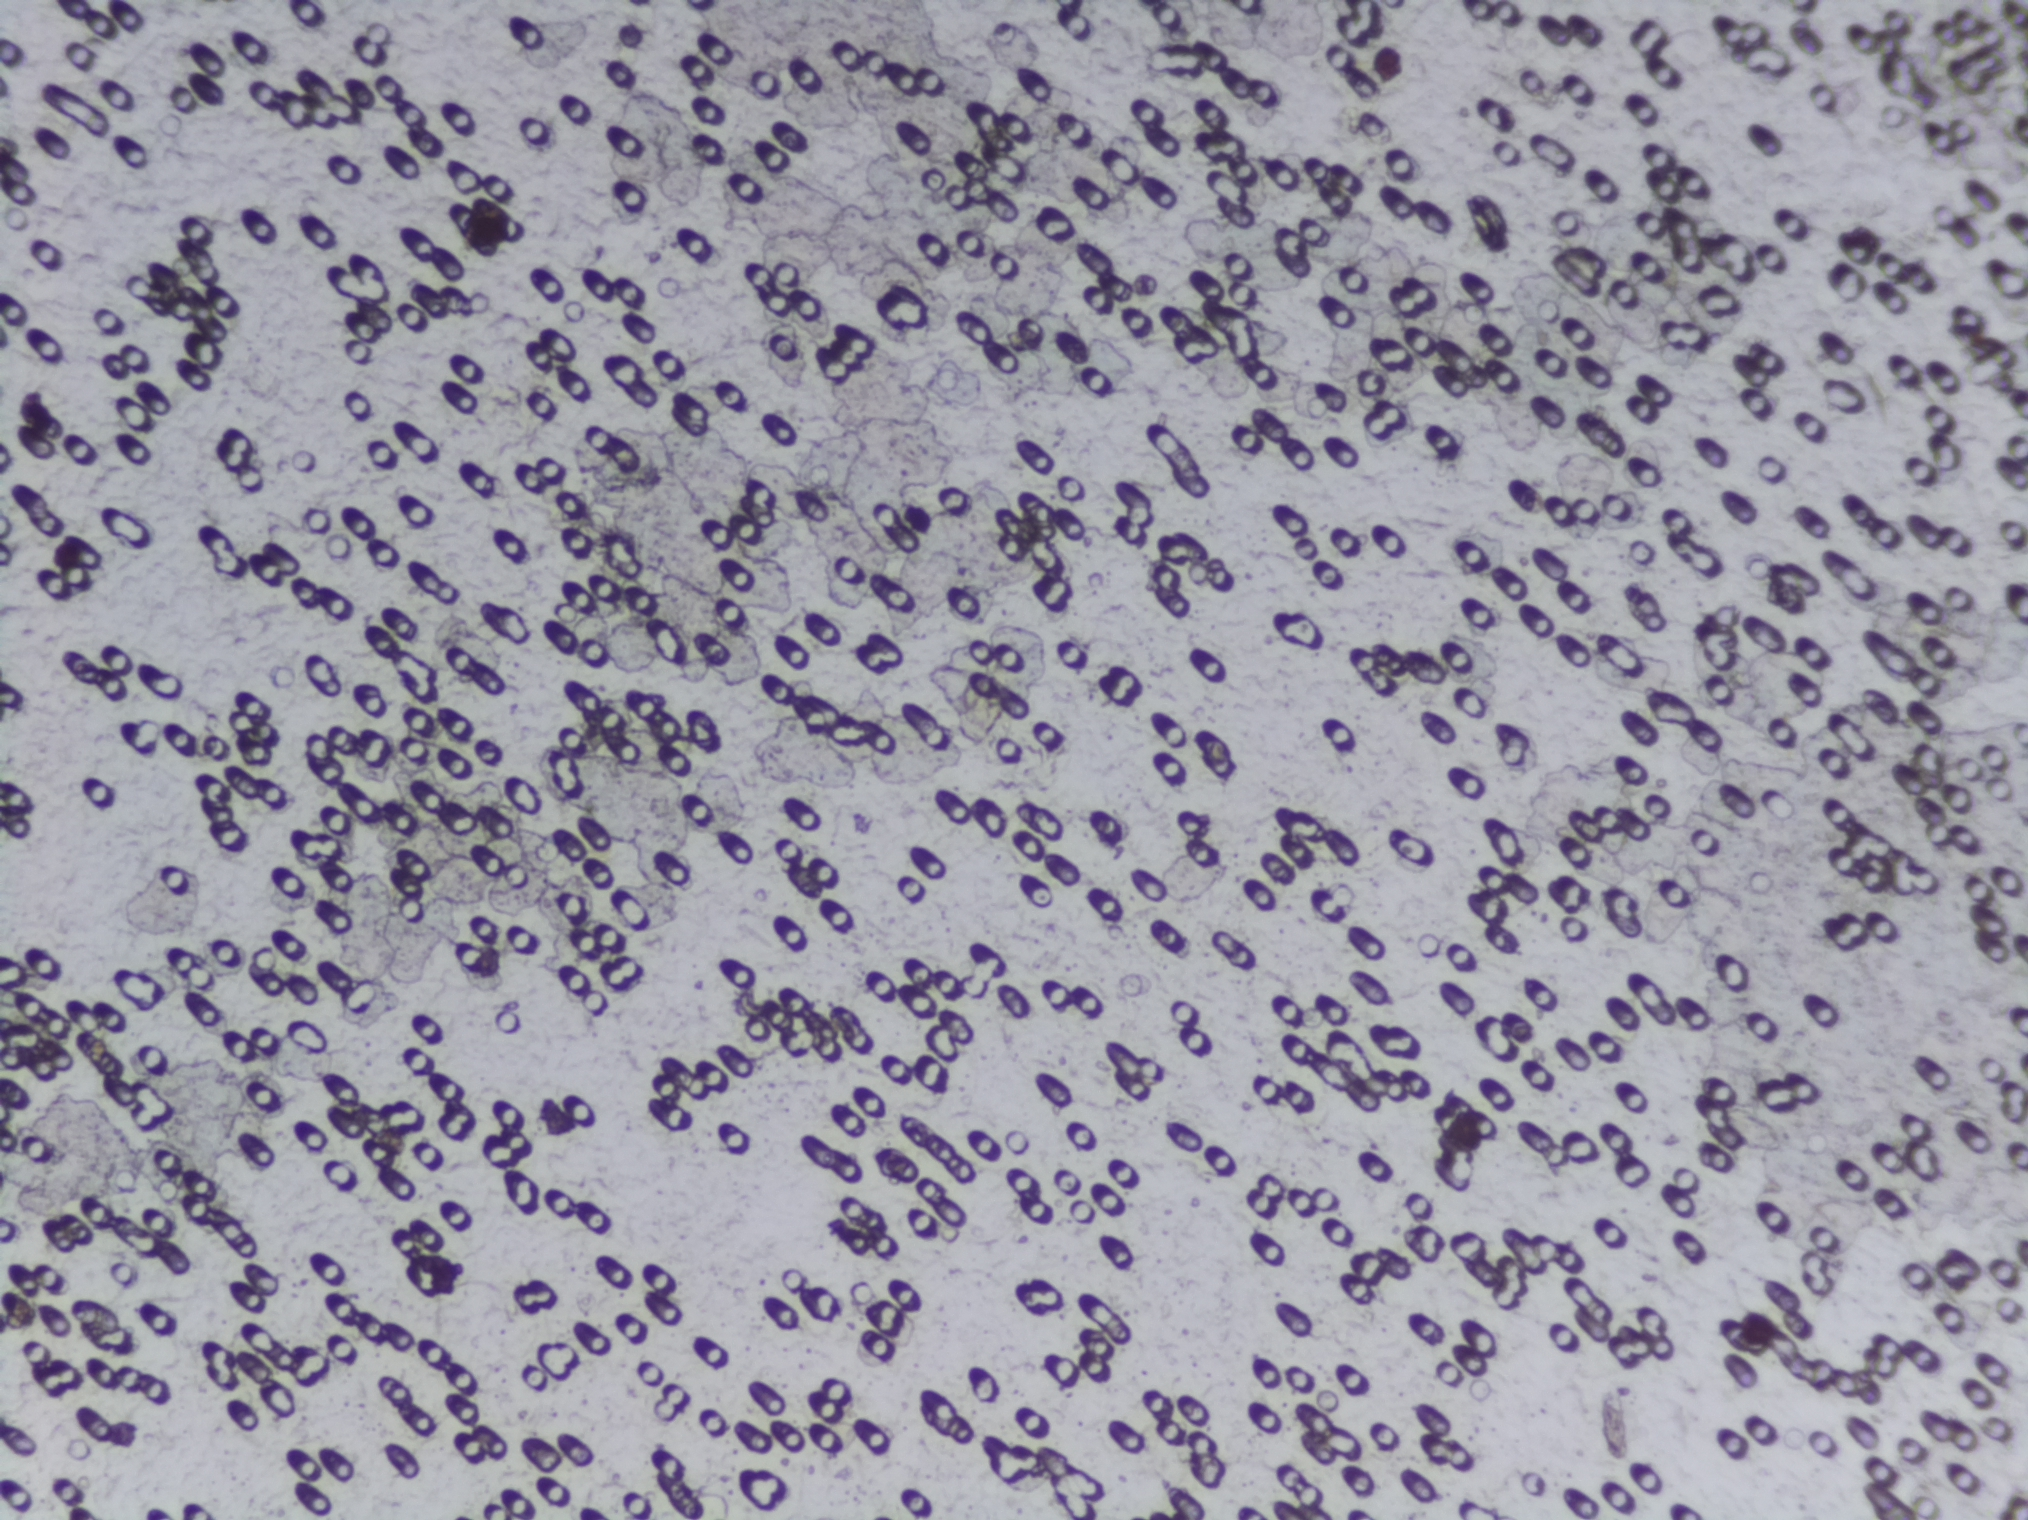
Photomicrograph of a urine filtration membrane, 4× objective. Field of view: about 1.5 mm wide and 1.1 mm high.
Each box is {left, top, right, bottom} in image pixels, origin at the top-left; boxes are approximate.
No Schistosoma egg is outlined in this image's expert annotation.